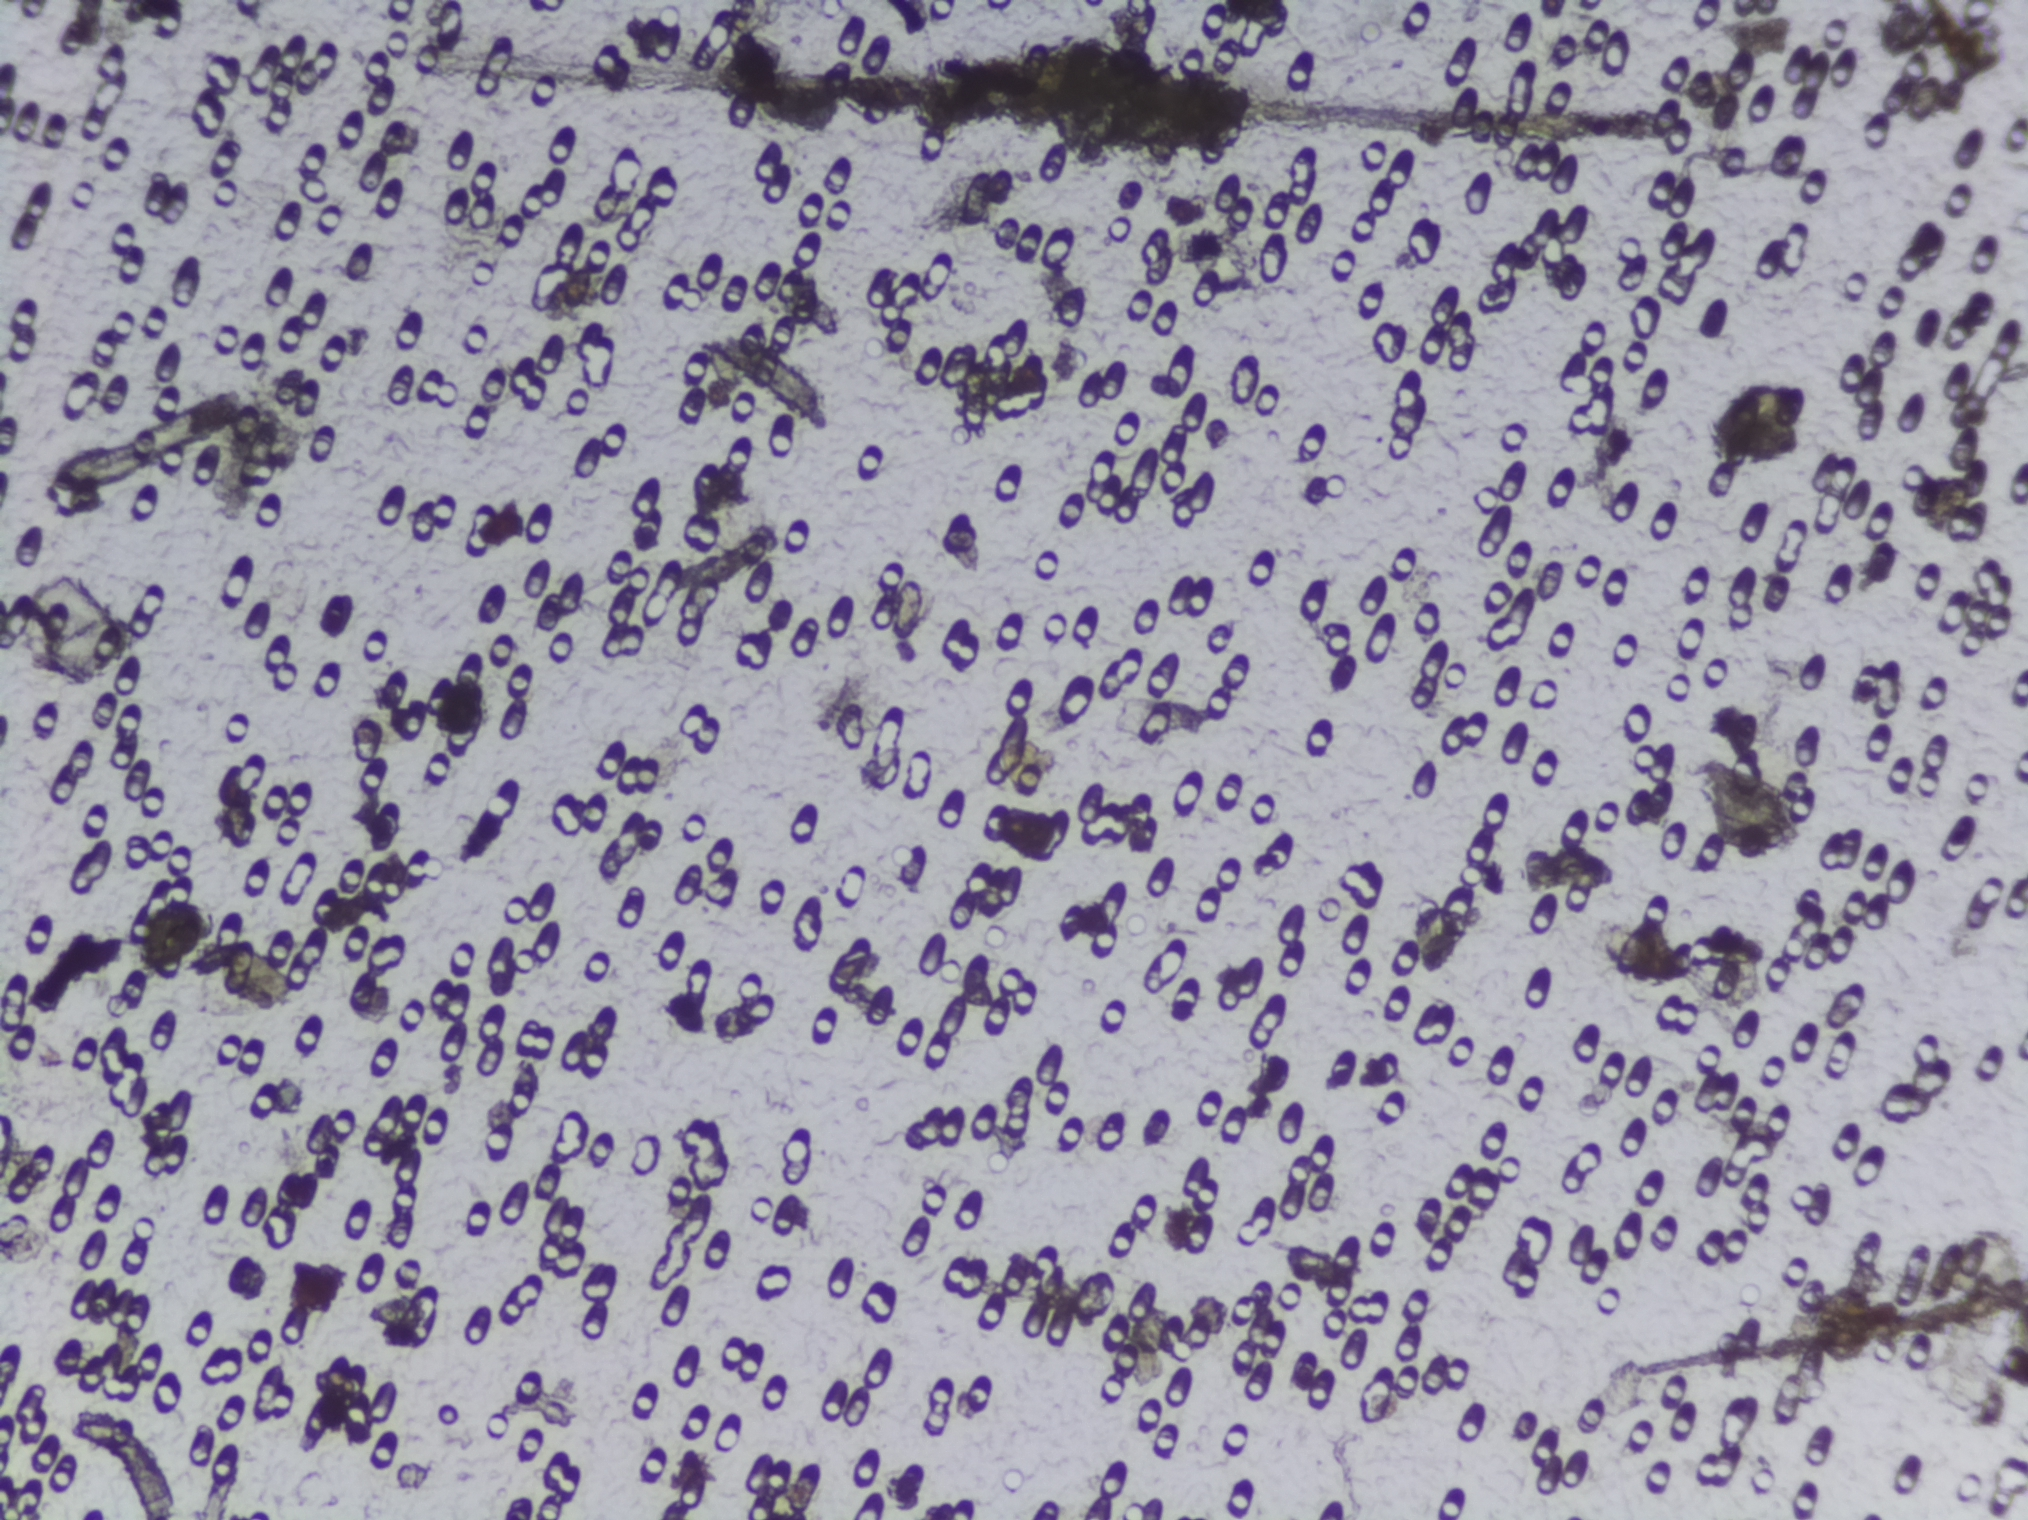
Photograph from an automated digital microscope: urine filter membrane, 4× objective. The field of view is about 1.5 mm × 1.1 mm.
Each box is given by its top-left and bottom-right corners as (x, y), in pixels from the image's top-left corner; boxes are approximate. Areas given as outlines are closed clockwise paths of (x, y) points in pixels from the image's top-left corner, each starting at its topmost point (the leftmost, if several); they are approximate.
Schistosoma eggs: none outlined.